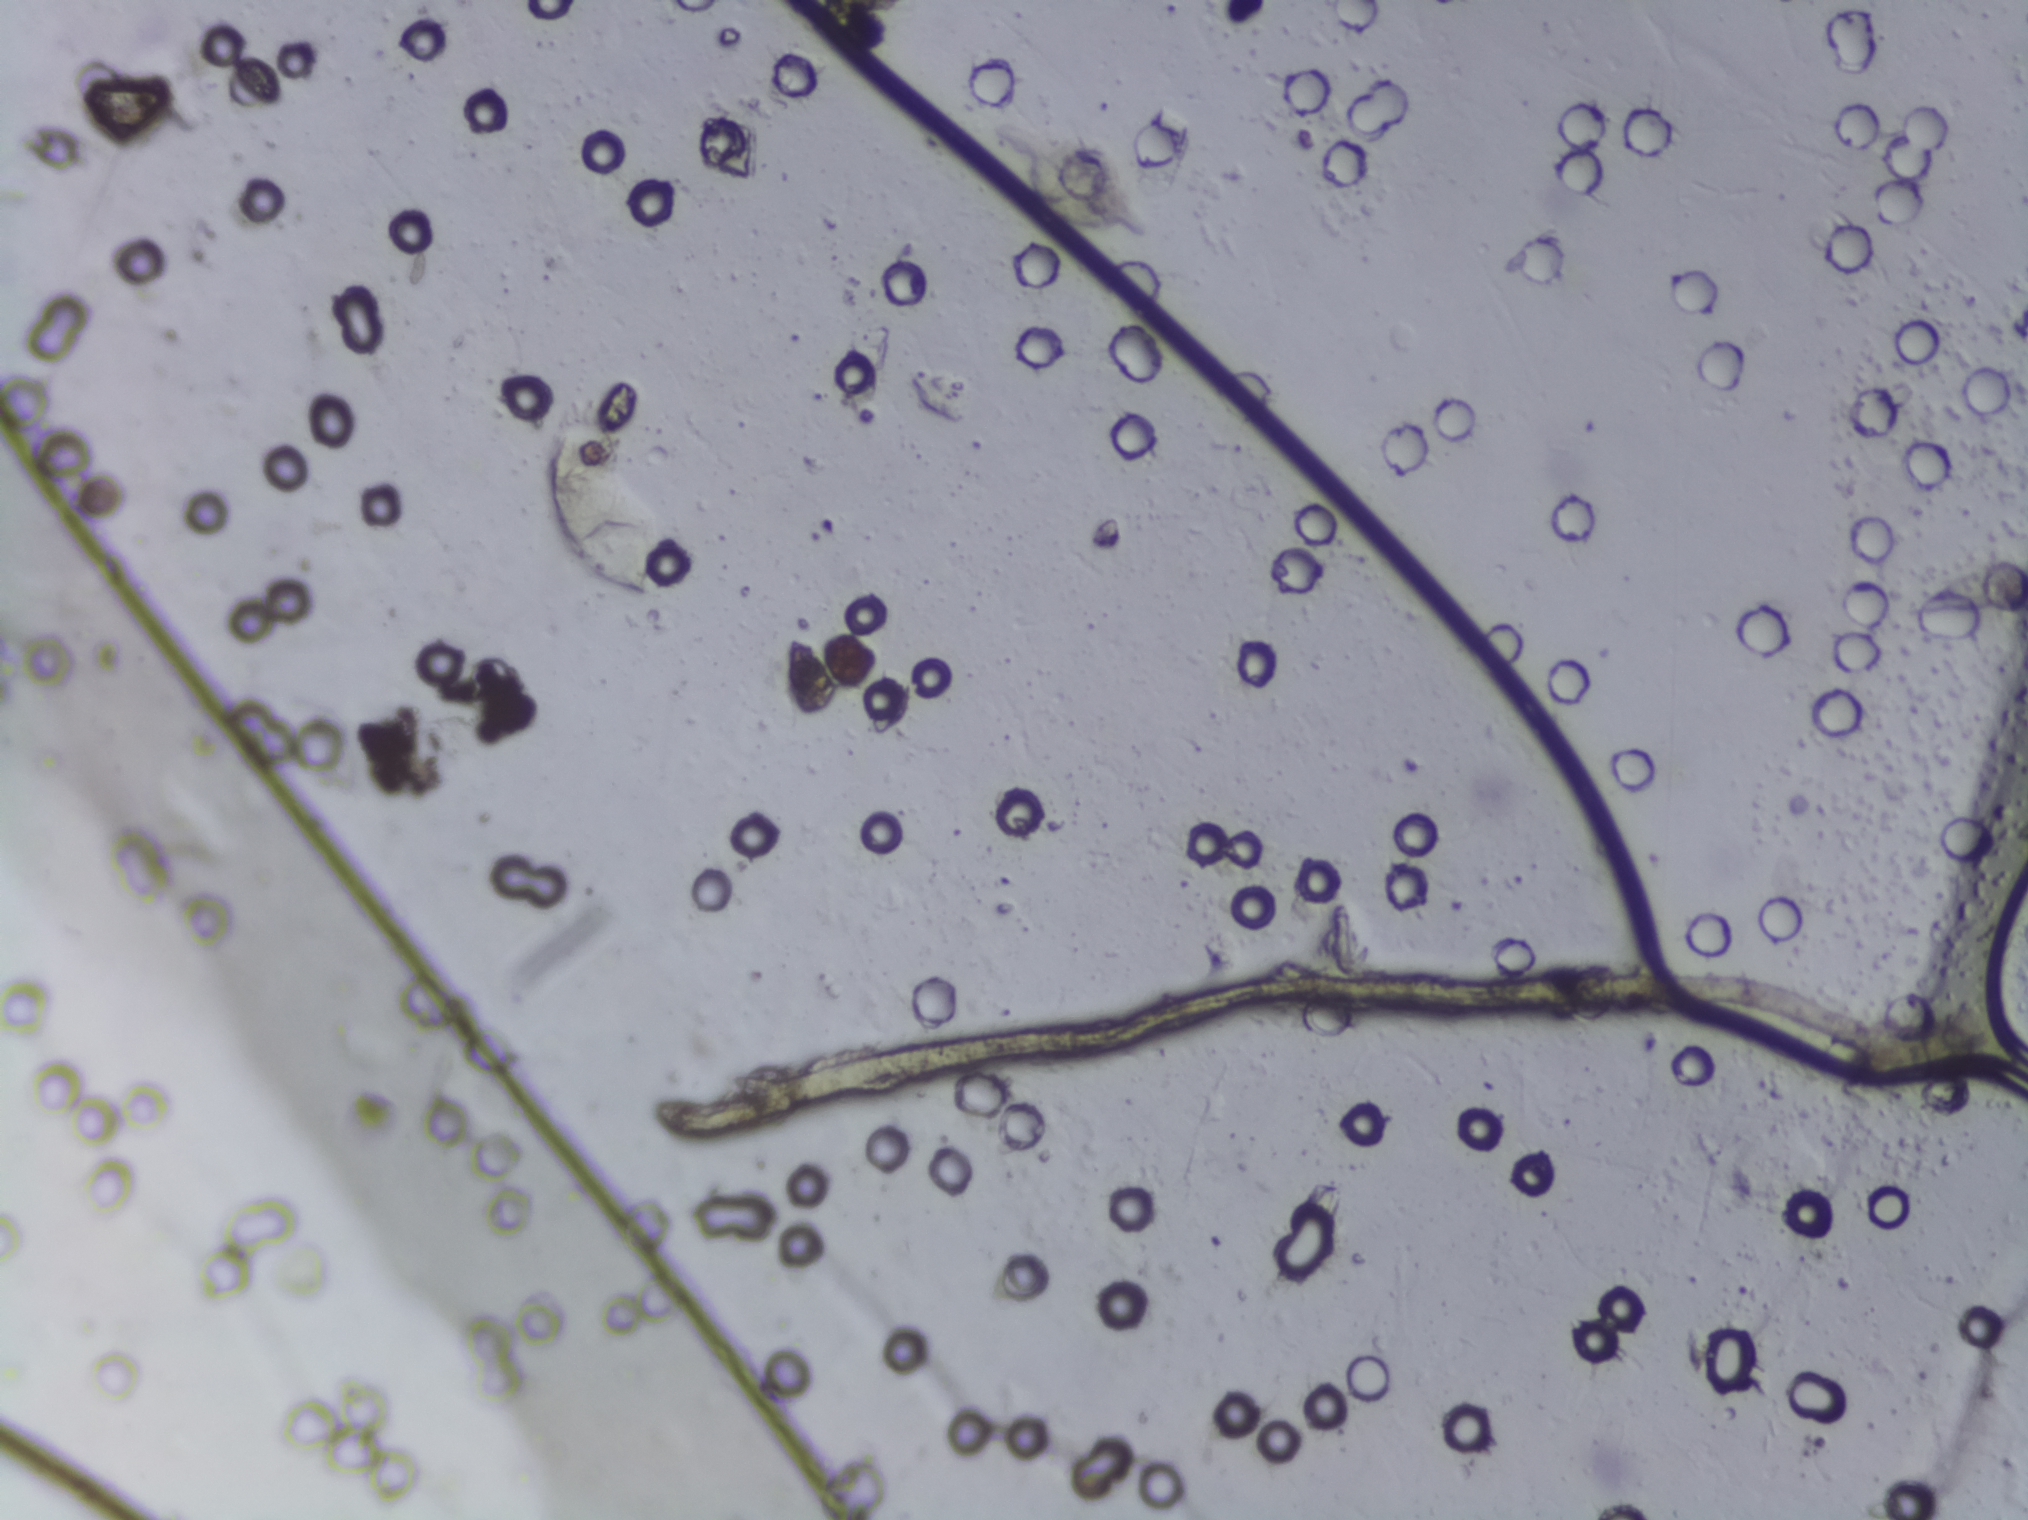
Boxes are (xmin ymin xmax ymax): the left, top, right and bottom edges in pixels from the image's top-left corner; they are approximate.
One area of this image is outlined as Schistosoma eggs: (xmin=541 ymin=423 xmax=664 ymax=608). A single outlined area may contain several eggs.
Urine filter membrane photographed through a 4× microscope objective.